Photograph from an automated digital microscope: urine filter membrane, 4× objective.
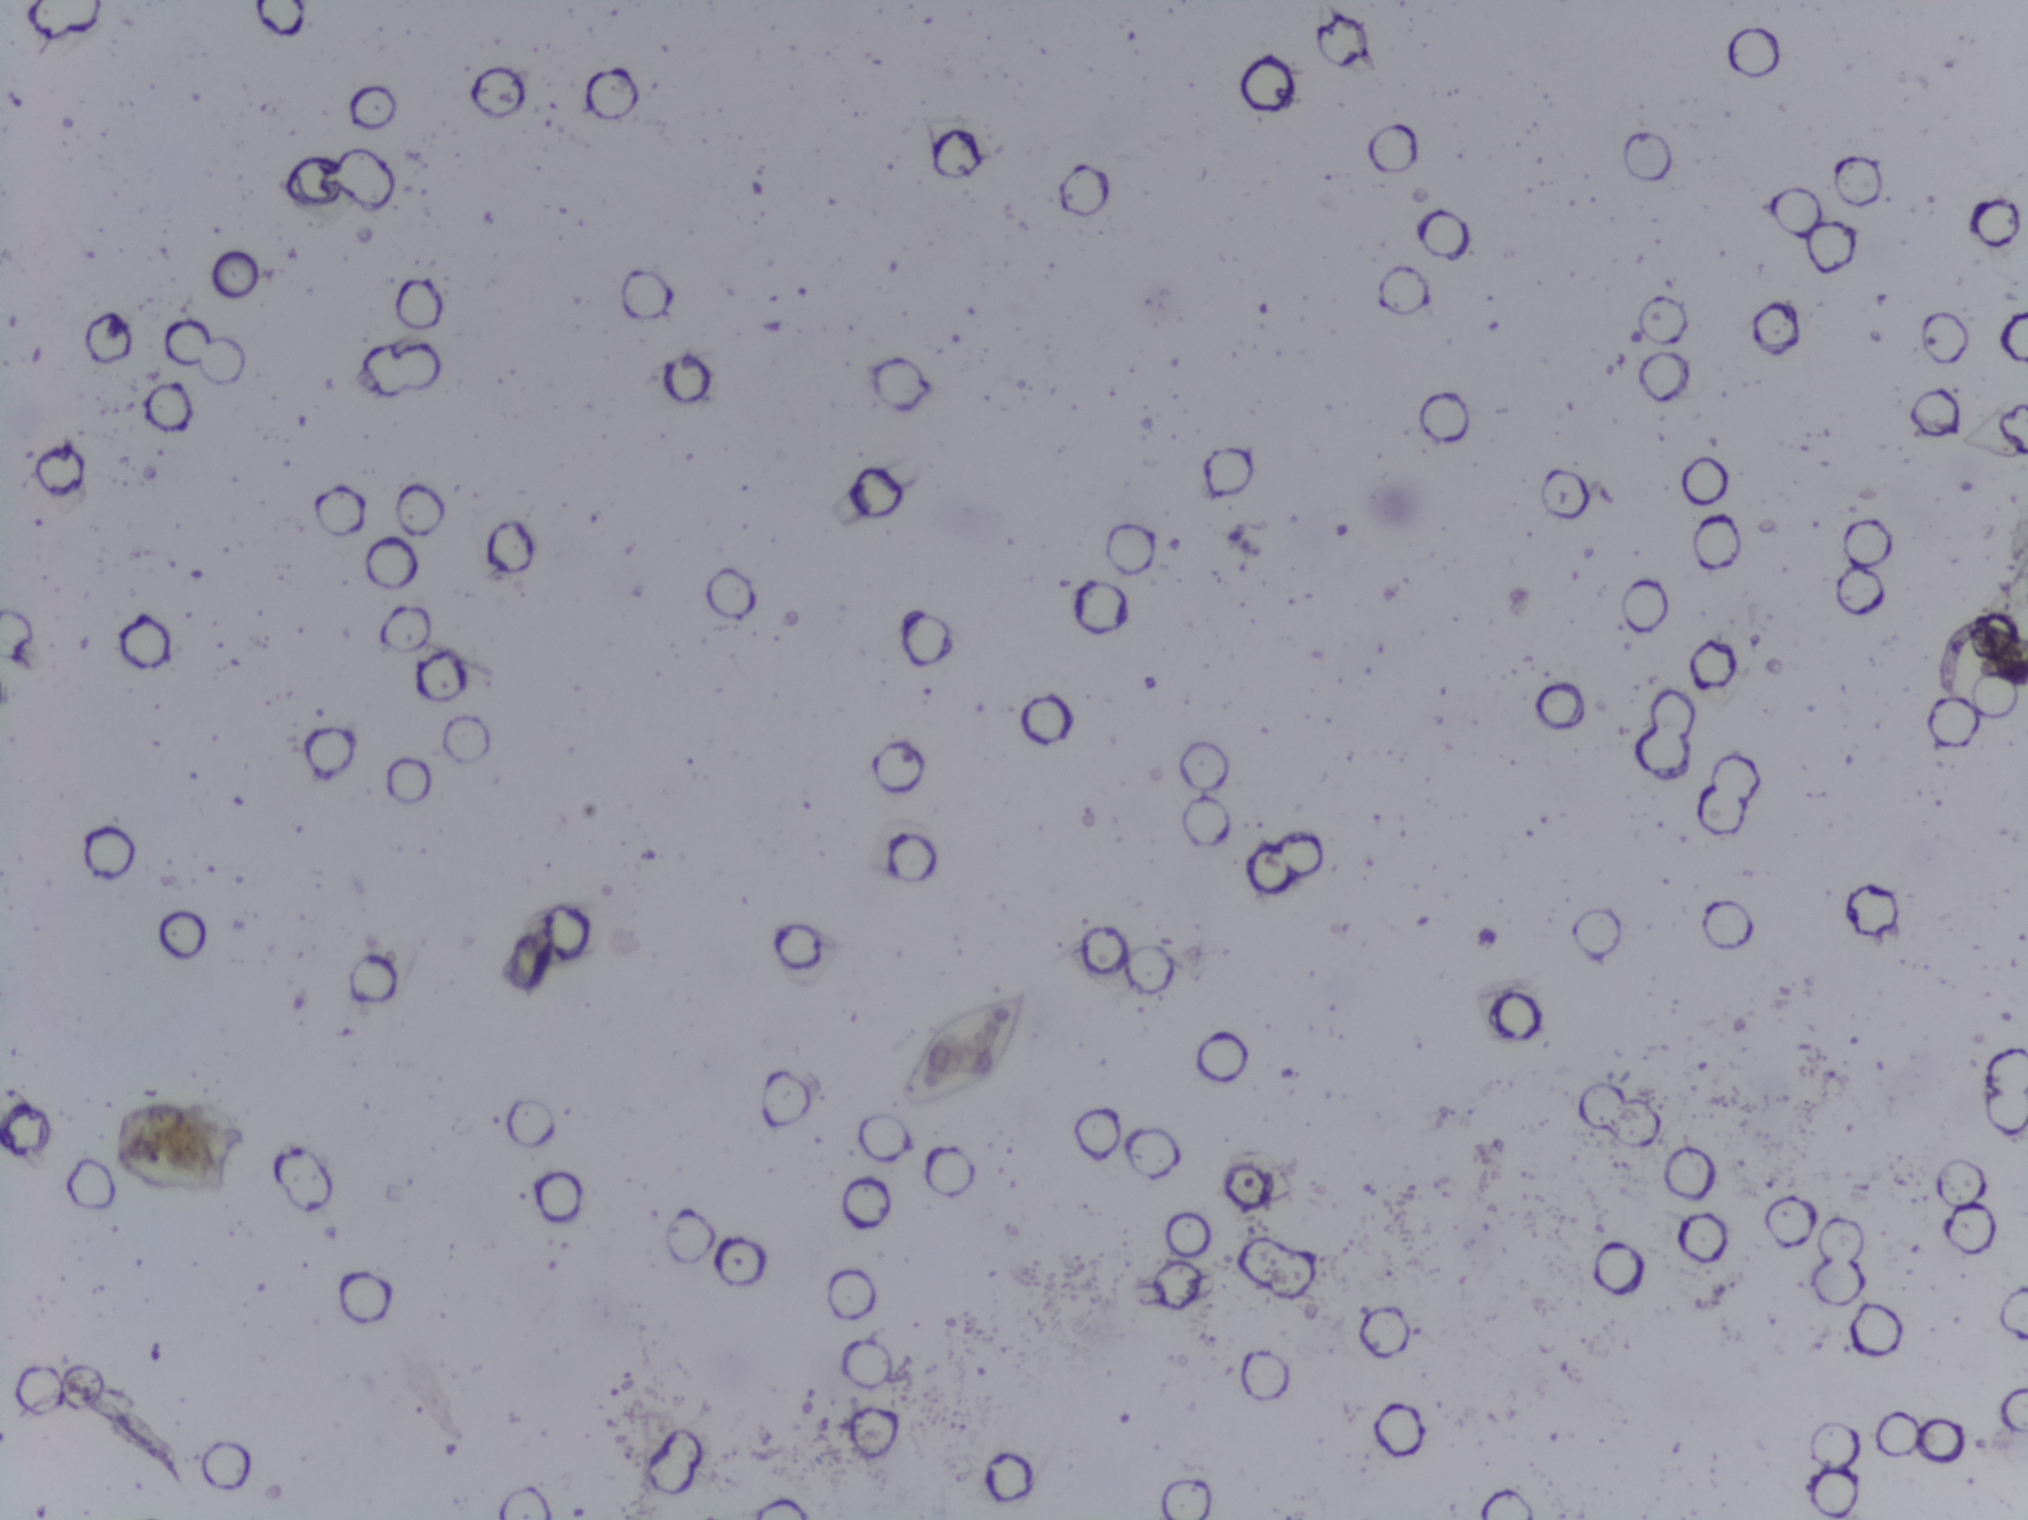
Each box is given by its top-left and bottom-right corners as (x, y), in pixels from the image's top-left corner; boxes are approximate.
Schistosoma eggs are outlined in the expert annotation at top-left (904, 991), bottom-right (1025, 1106). A single outlined area may contain several eggs.